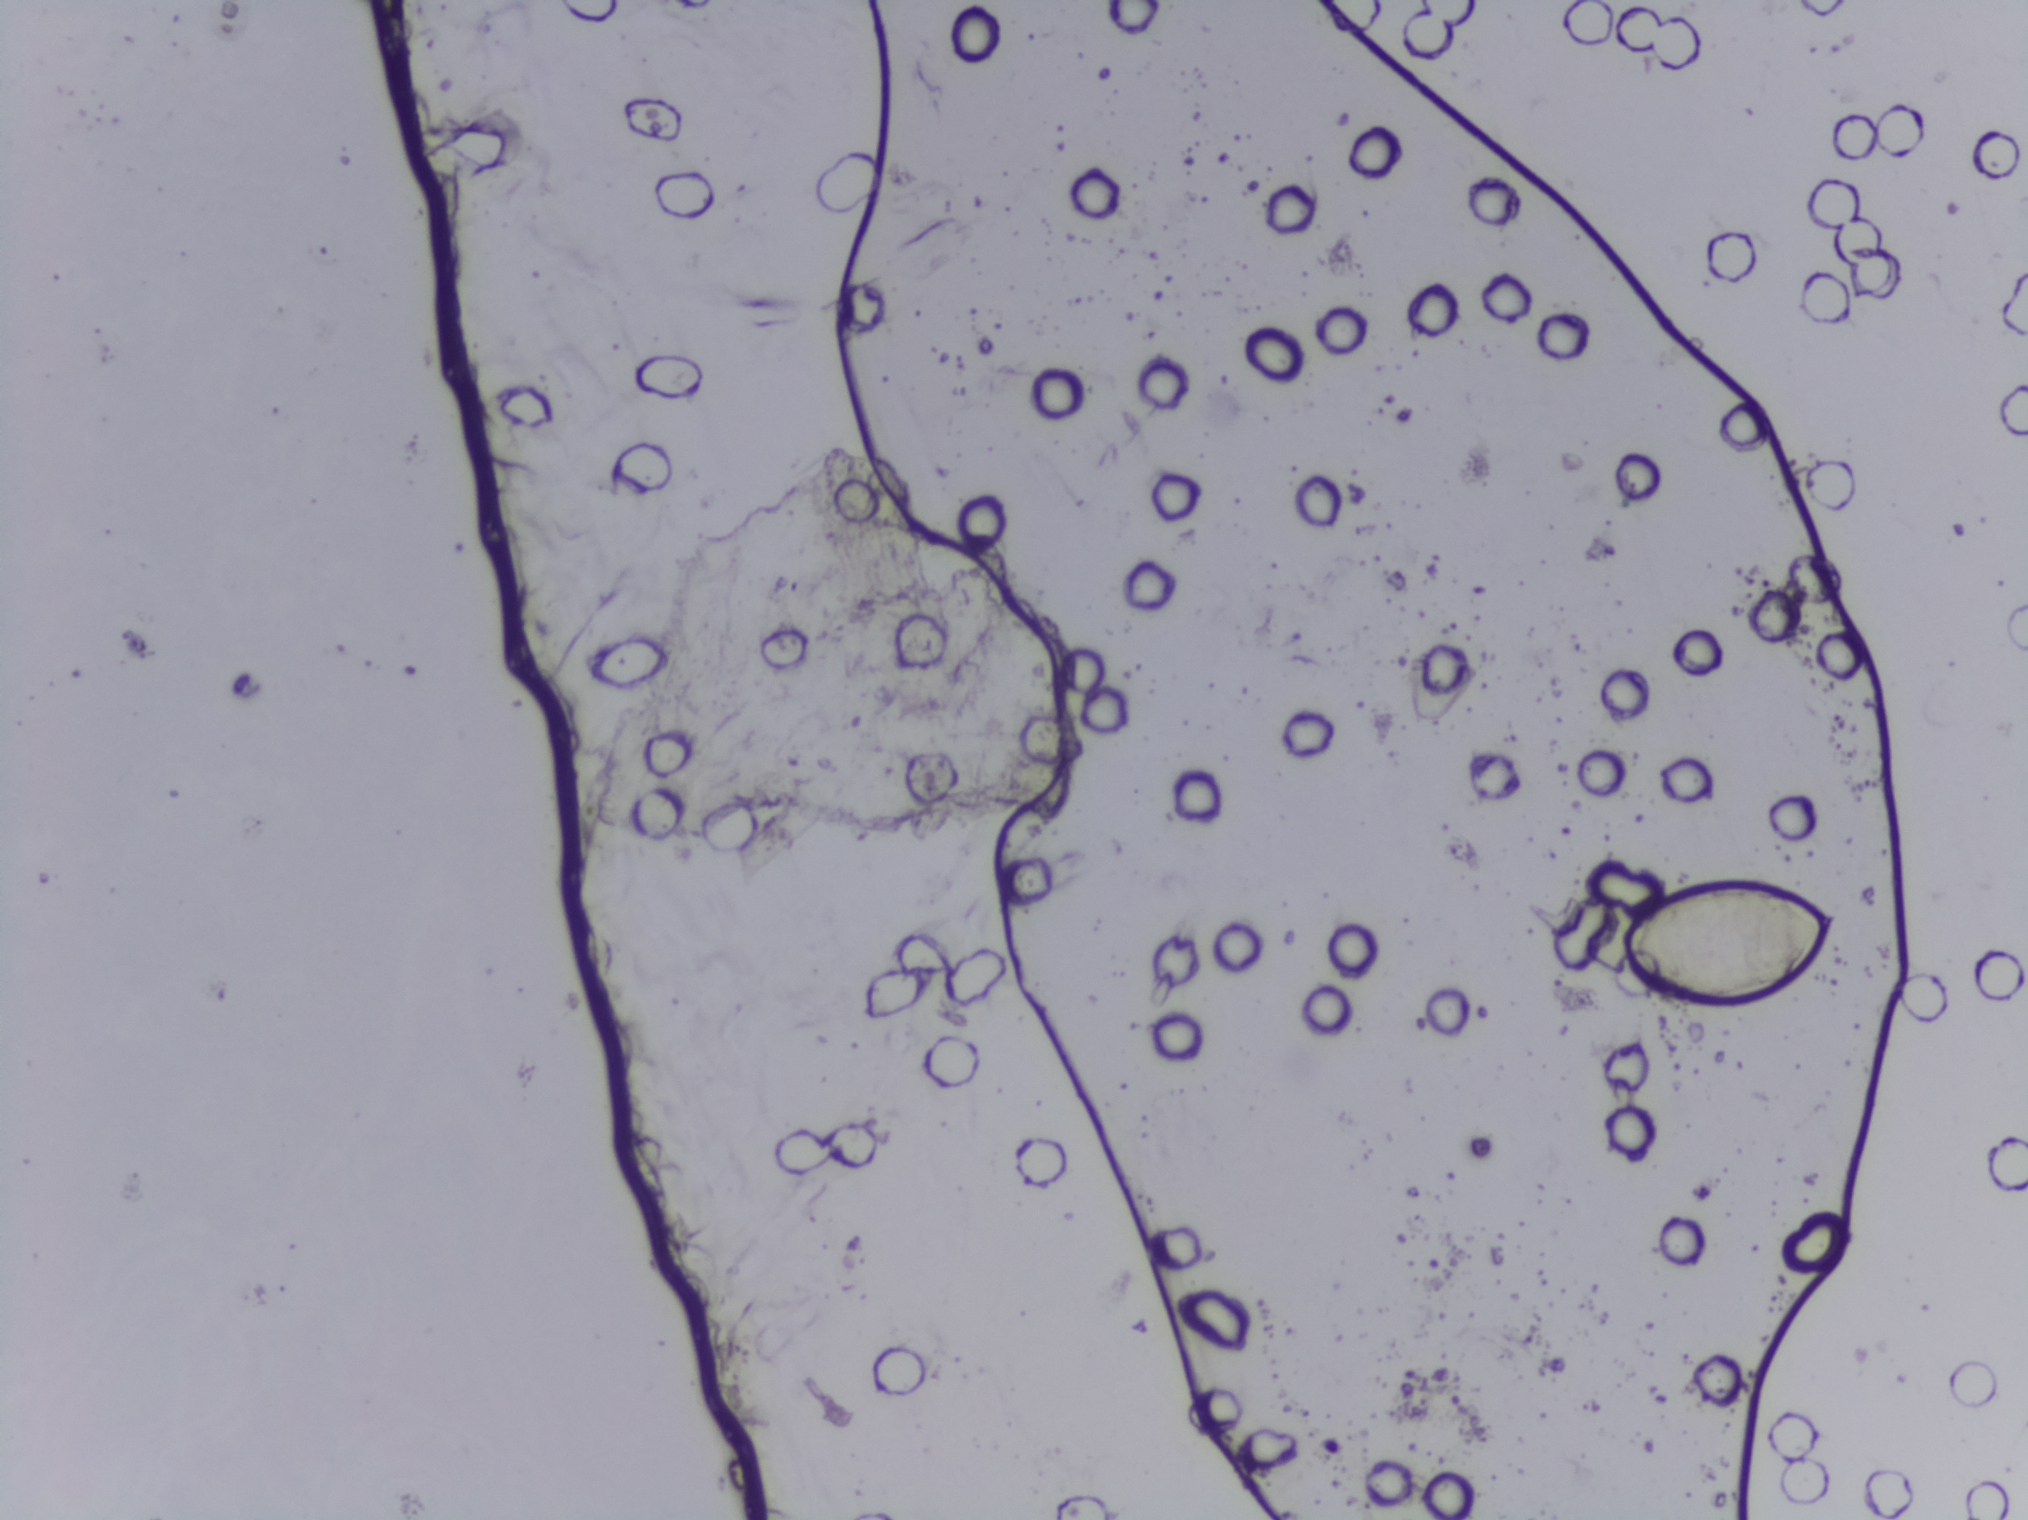
Photograph from an automated digital microscope: urine filter membrane, 4× objective.
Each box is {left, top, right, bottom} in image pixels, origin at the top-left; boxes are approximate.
One area of this image is outlined as Schistosoma eggs: {1620, 885, 1835, 1012}. Eggs that touch can end up inside the same outlined area.